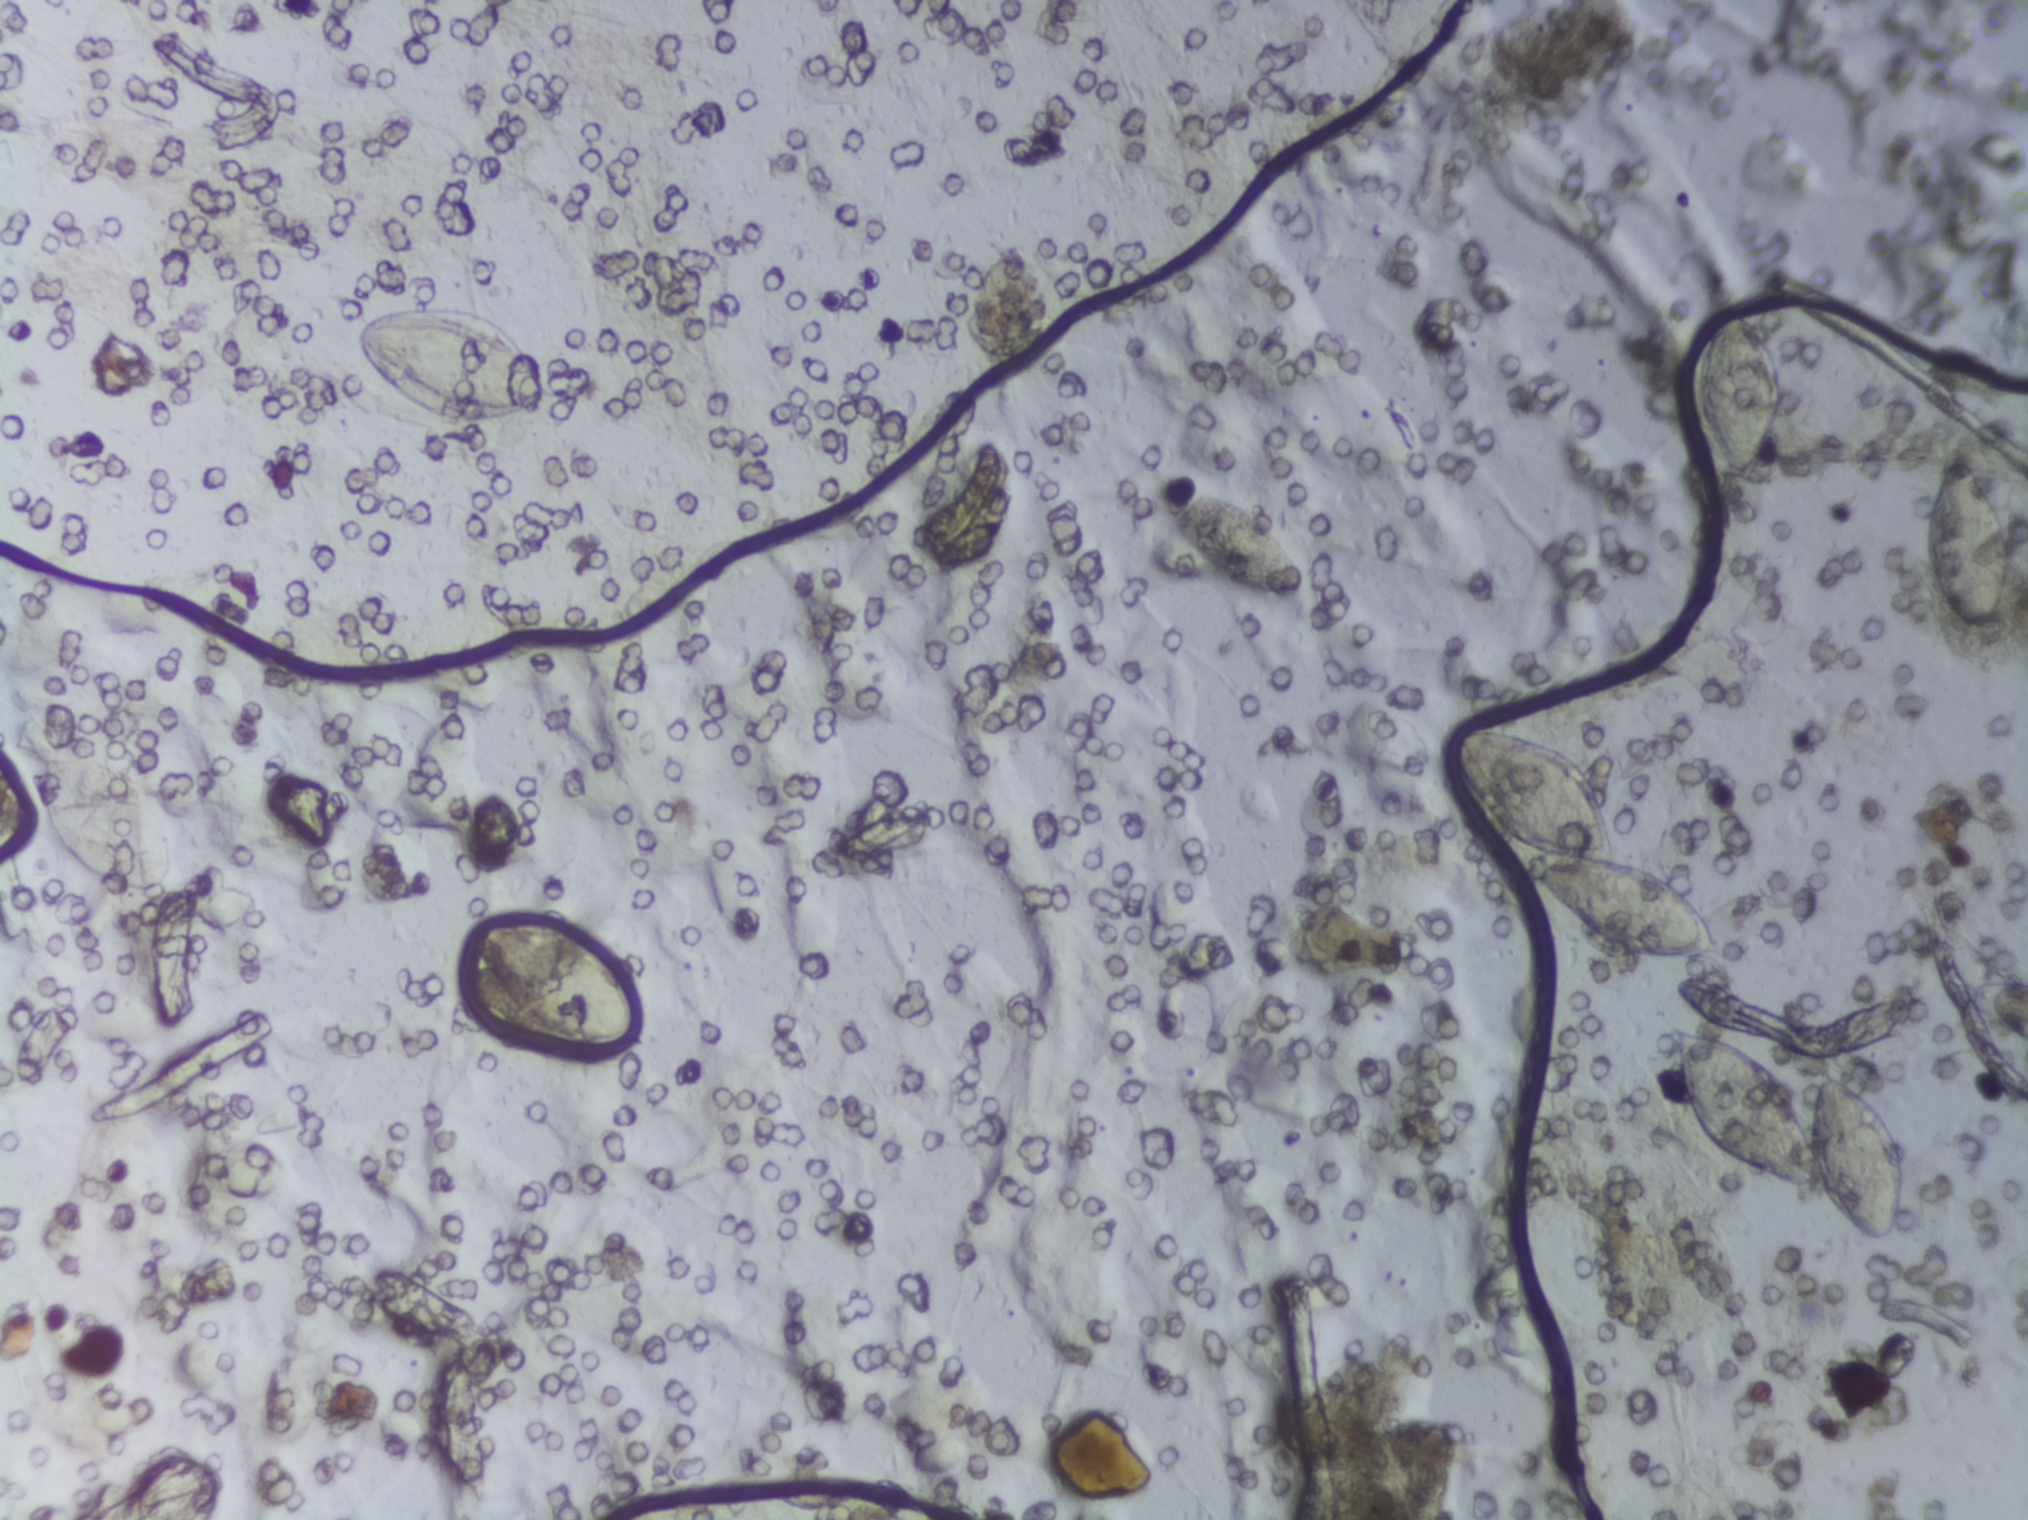
Photograph from an automated digital microscope: urine filter membrane, 4× objective.
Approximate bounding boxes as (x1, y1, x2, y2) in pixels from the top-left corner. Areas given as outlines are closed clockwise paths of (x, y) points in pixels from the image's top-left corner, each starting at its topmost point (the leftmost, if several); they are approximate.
Areas outlined as Schistosoma eggs, left to right:
1. box (35, 737, 177, 899)
2. box (357, 303, 553, 425)
3. box (469, 916, 651, 1054)
4. box (1164, 491, 1304, 601)
5. outline (1456, 725), (1533, 734), (1578, 756), (1611, 807), (1623, 860), (1684, 887), (1706, 911), (1727, 953), (1660, 961), (1621, 954), (1592, 939), (1548, 898), (1529, 853), (1495, 831), (1476, 808), (1449, 747), (1448, 732)
6. box (1671, 1027, 1906, 1249)
7. box (1694, 308, 1782, 484)
8. box (1920, 444, 2015, 638)
A single outlined area may contain several eggs.